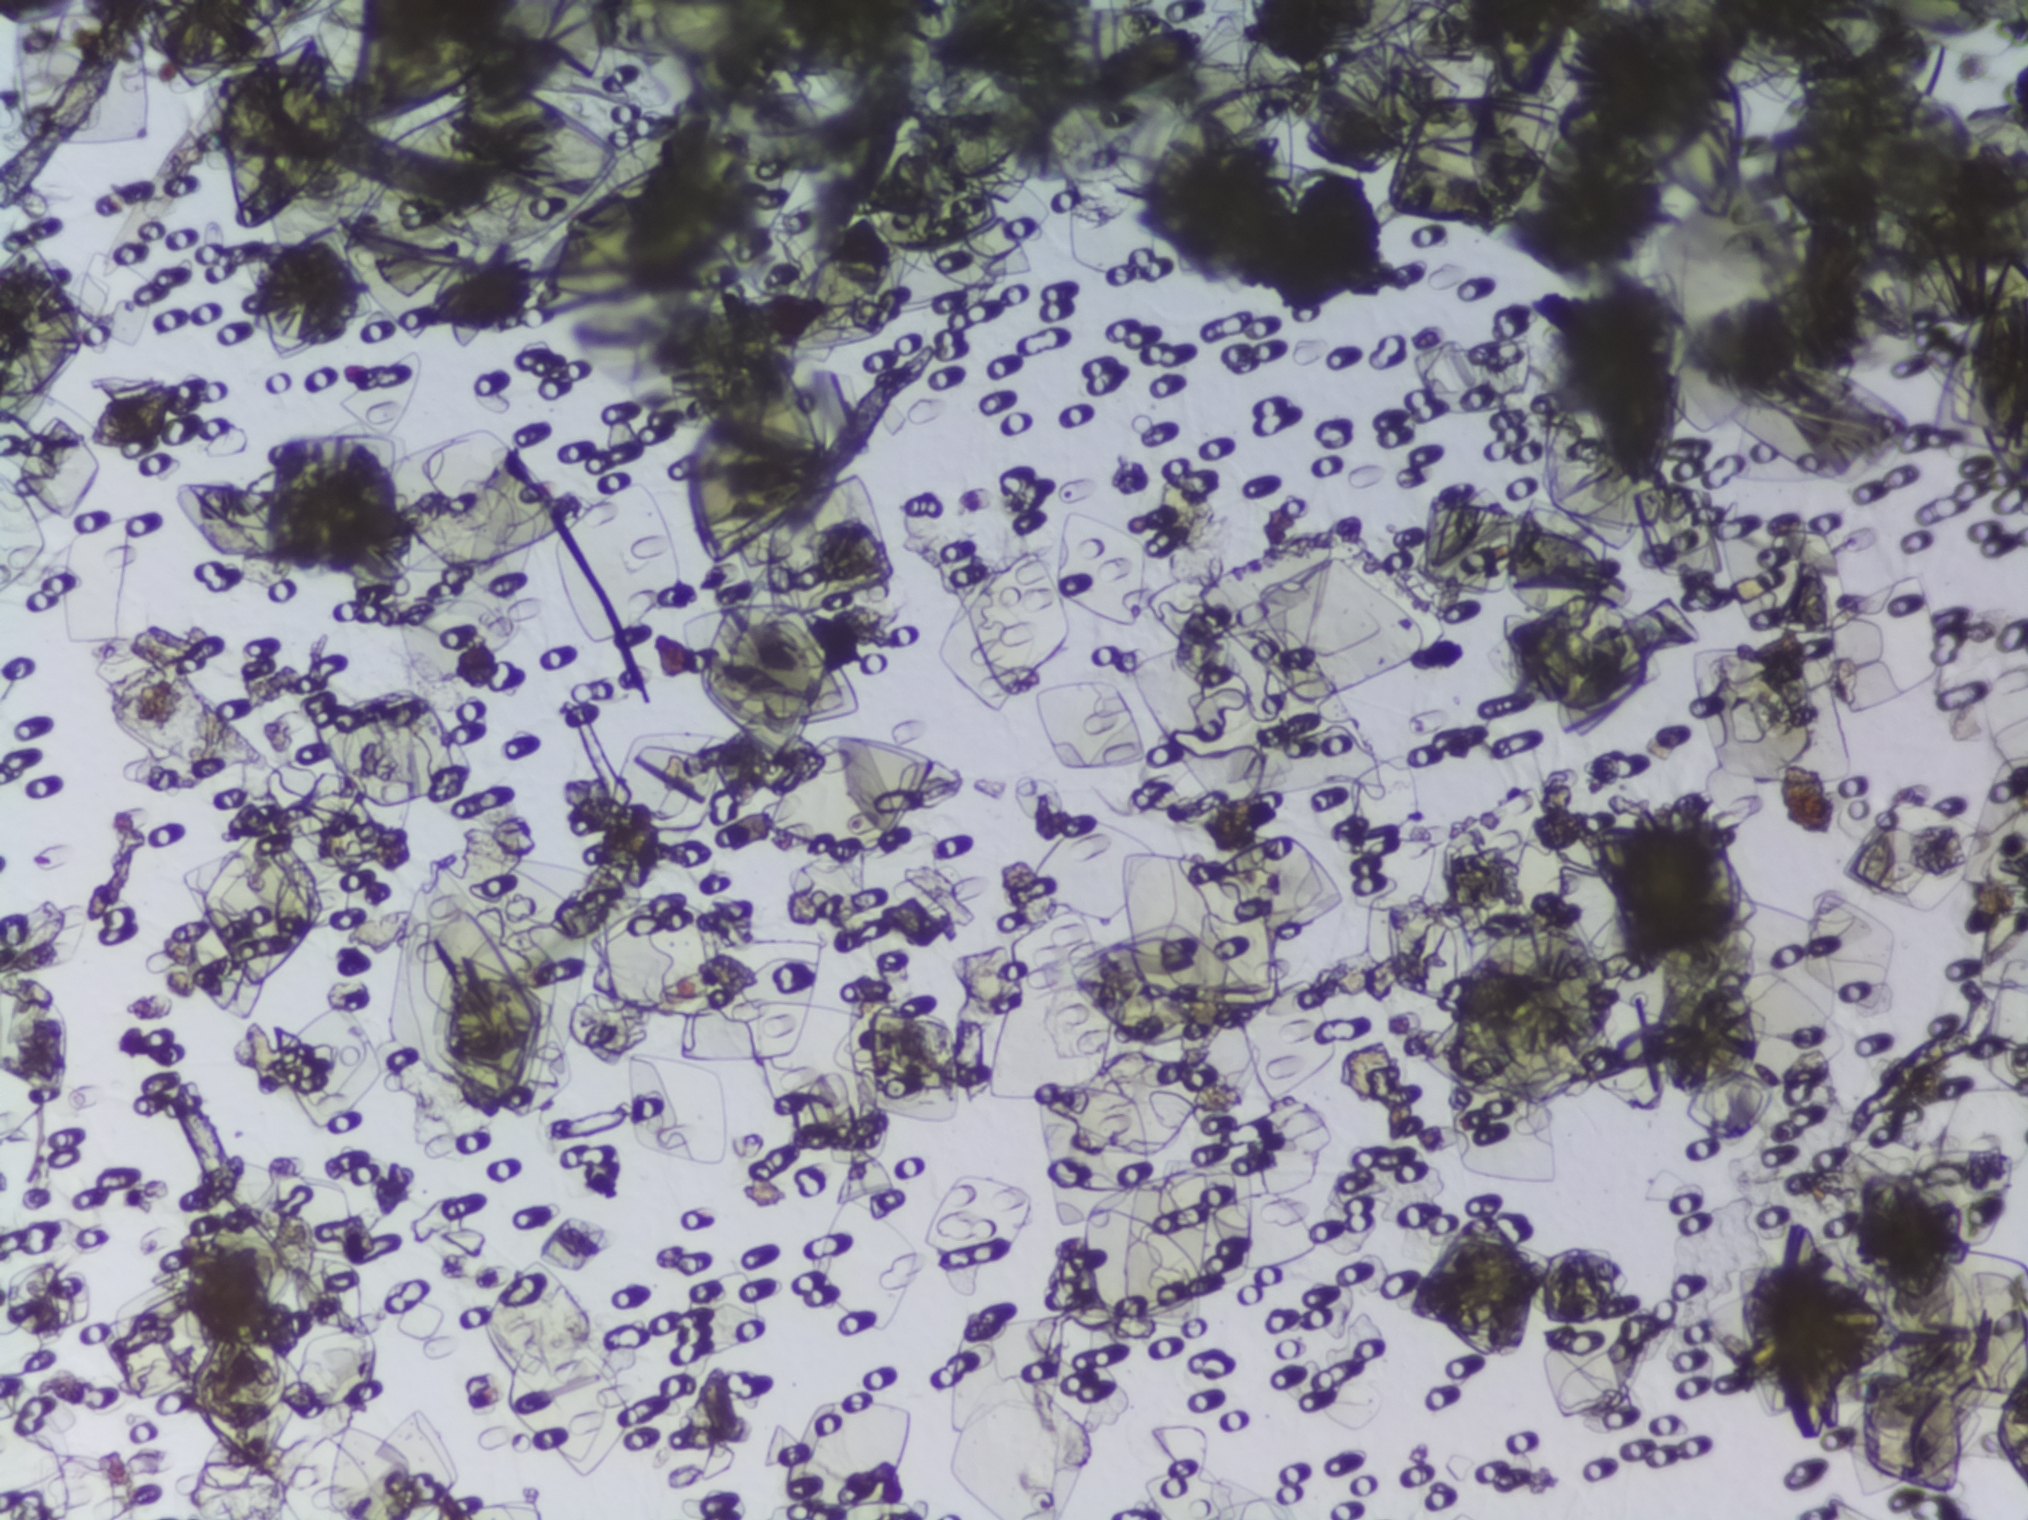
Microscope photograph (4× objective) of a membrane that a urine sample was filtered through. The image covers about 1.5 × 1.1 mm of the membrane.
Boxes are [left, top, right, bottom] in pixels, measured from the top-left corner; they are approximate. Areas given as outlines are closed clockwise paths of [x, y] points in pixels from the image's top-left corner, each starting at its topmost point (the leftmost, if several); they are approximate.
Schistosoma eggs: none outlined.